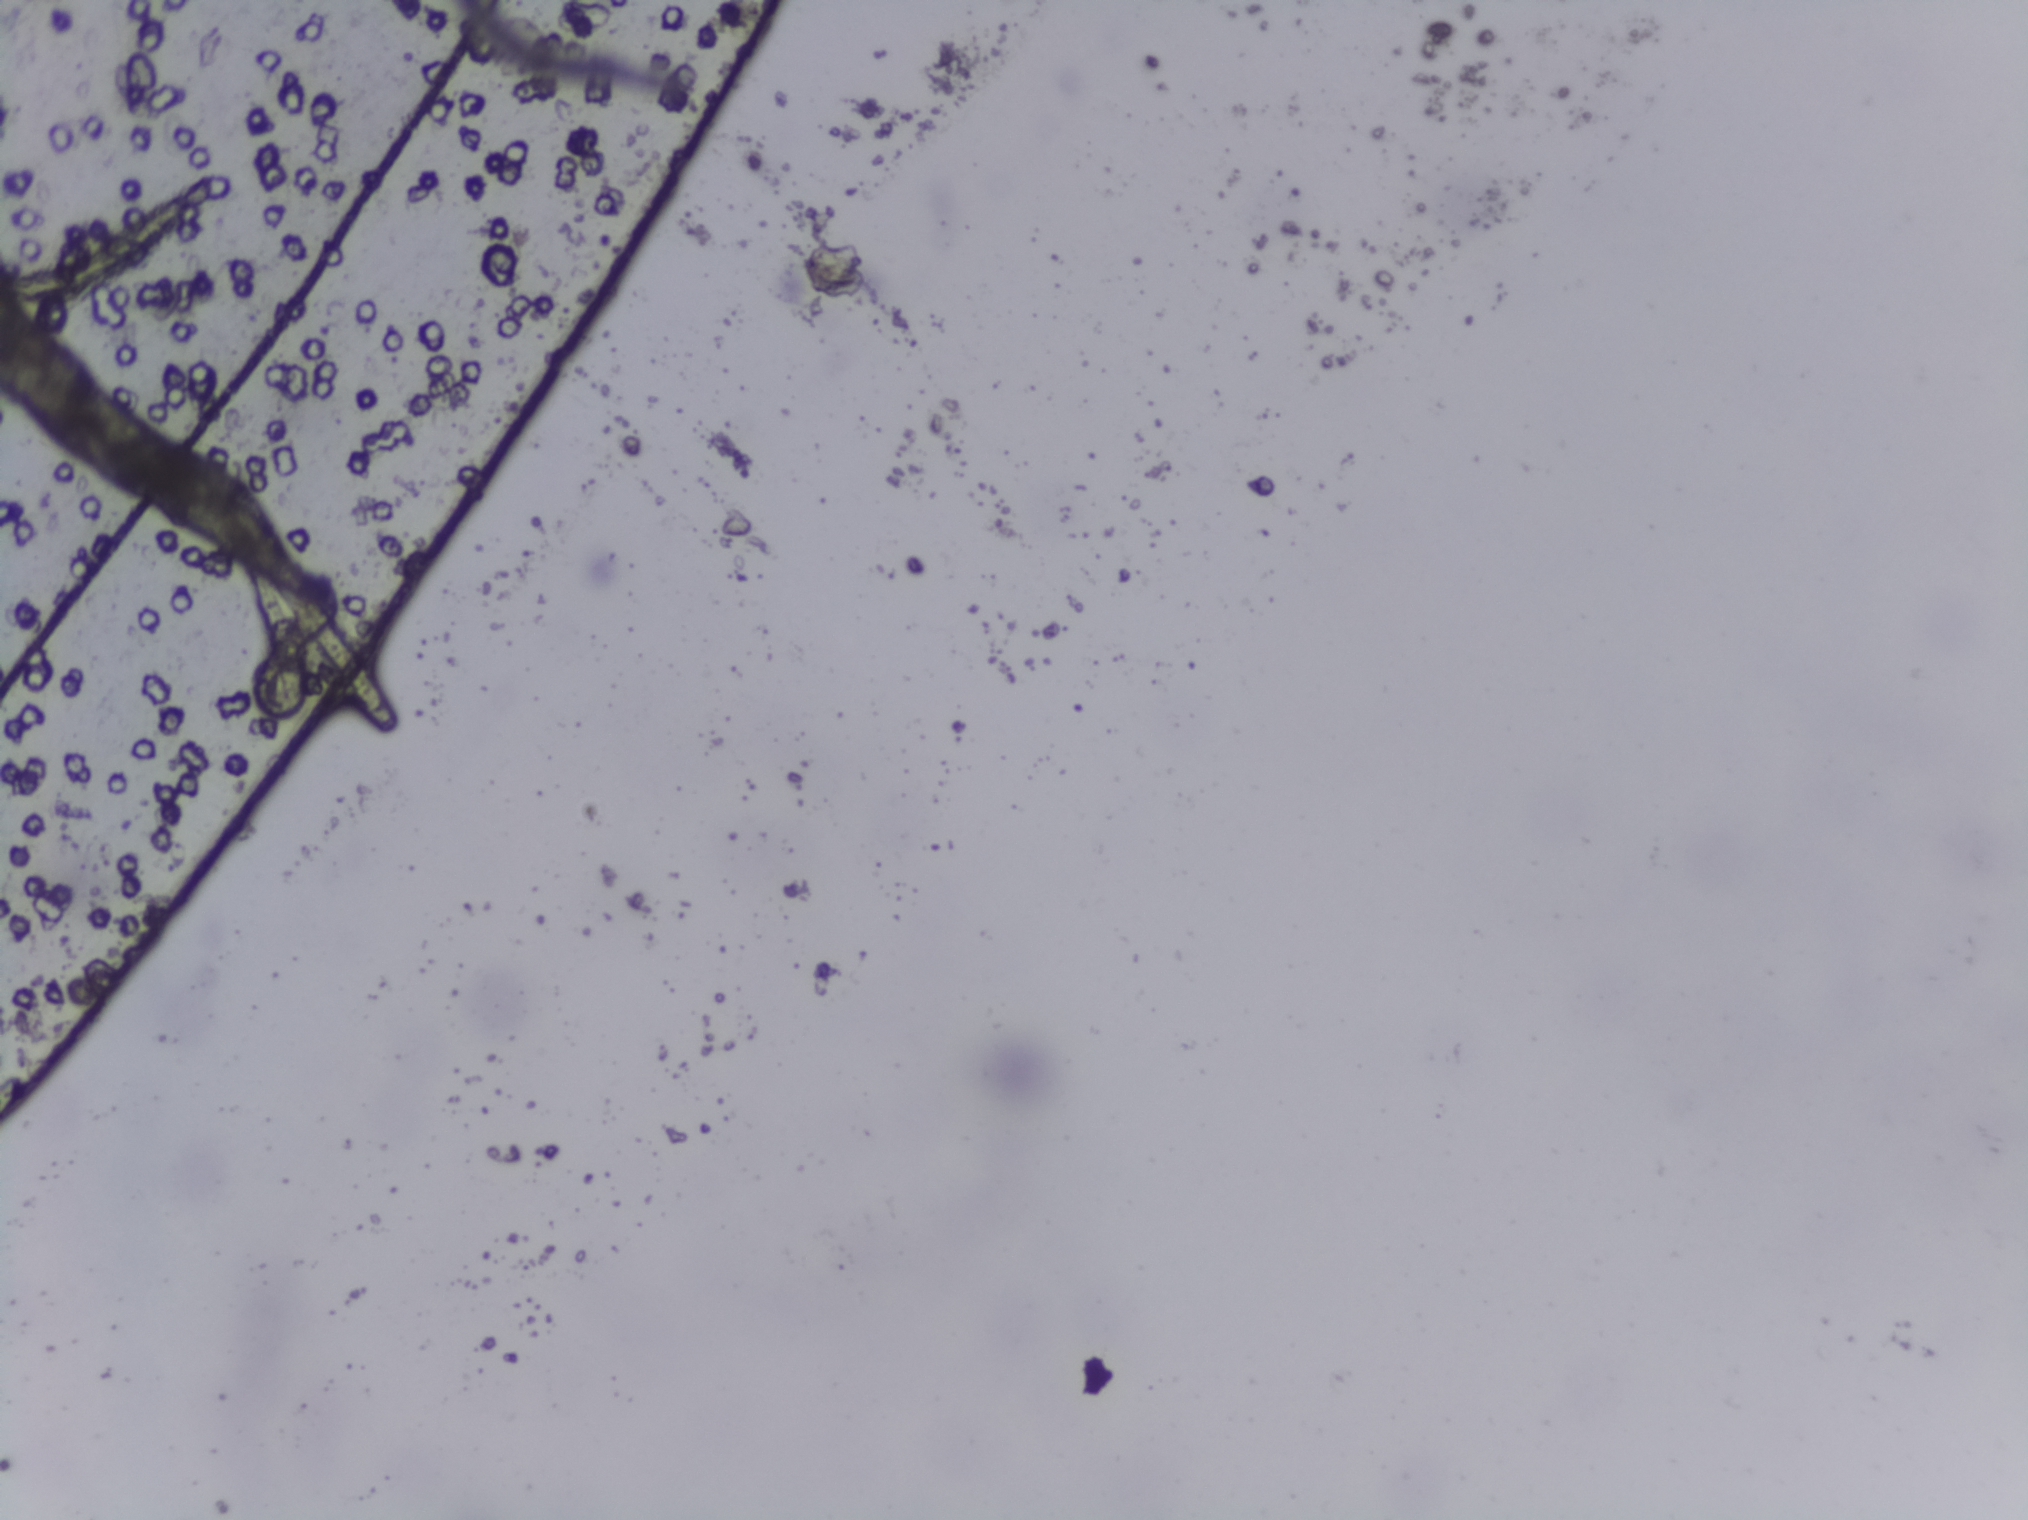
Photograph from an automated digital microscope: urine filter membrane, 4× objective.
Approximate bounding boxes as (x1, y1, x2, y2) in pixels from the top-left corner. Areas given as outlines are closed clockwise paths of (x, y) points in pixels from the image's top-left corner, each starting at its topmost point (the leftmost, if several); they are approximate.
The expert annotation outlines no Schistosoma egg in this image.